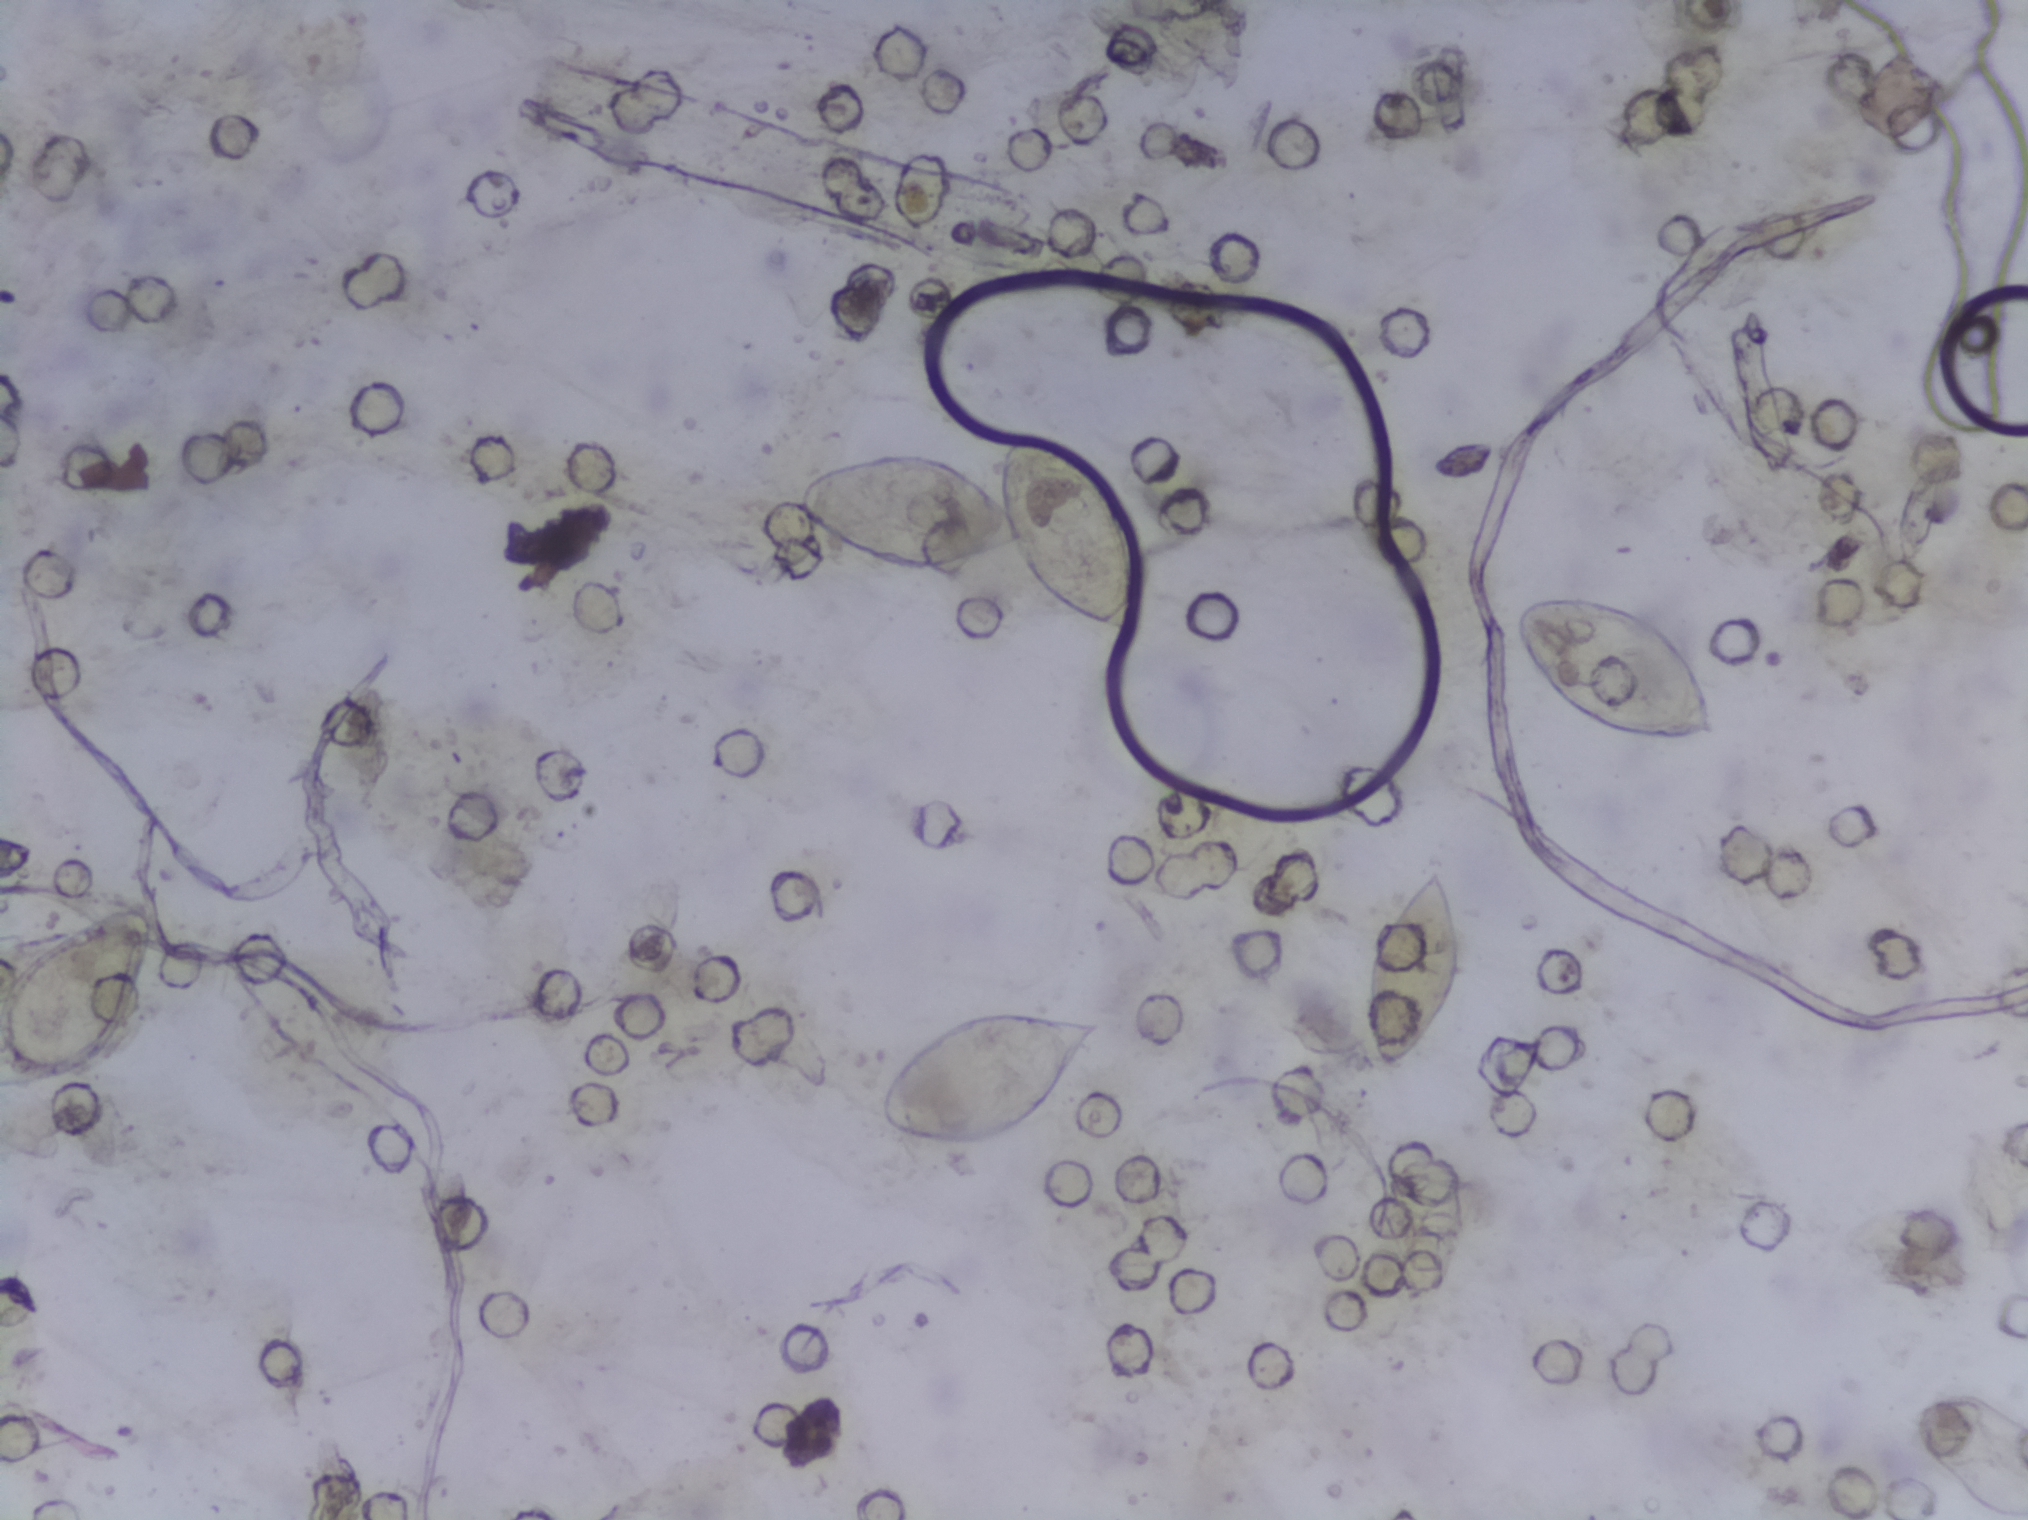
Urine filter membrane photographed through a 4× microscope objective.
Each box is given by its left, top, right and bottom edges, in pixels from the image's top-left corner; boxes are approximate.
Areas outlined as Schistosoma eggs: (left=0, top=894, right=161, bottom=1083) (reaching the left edge of the frame); (left=790, top=432, right=1139, bottom=643); (left=882, top=1004, right=1103, bottom=1145); (left=1364, top=862, right=1471, bottom=1075); (left=1513, top=590, right=1722, bottom=745). Eggs that touch can end up inside the same outlined area.